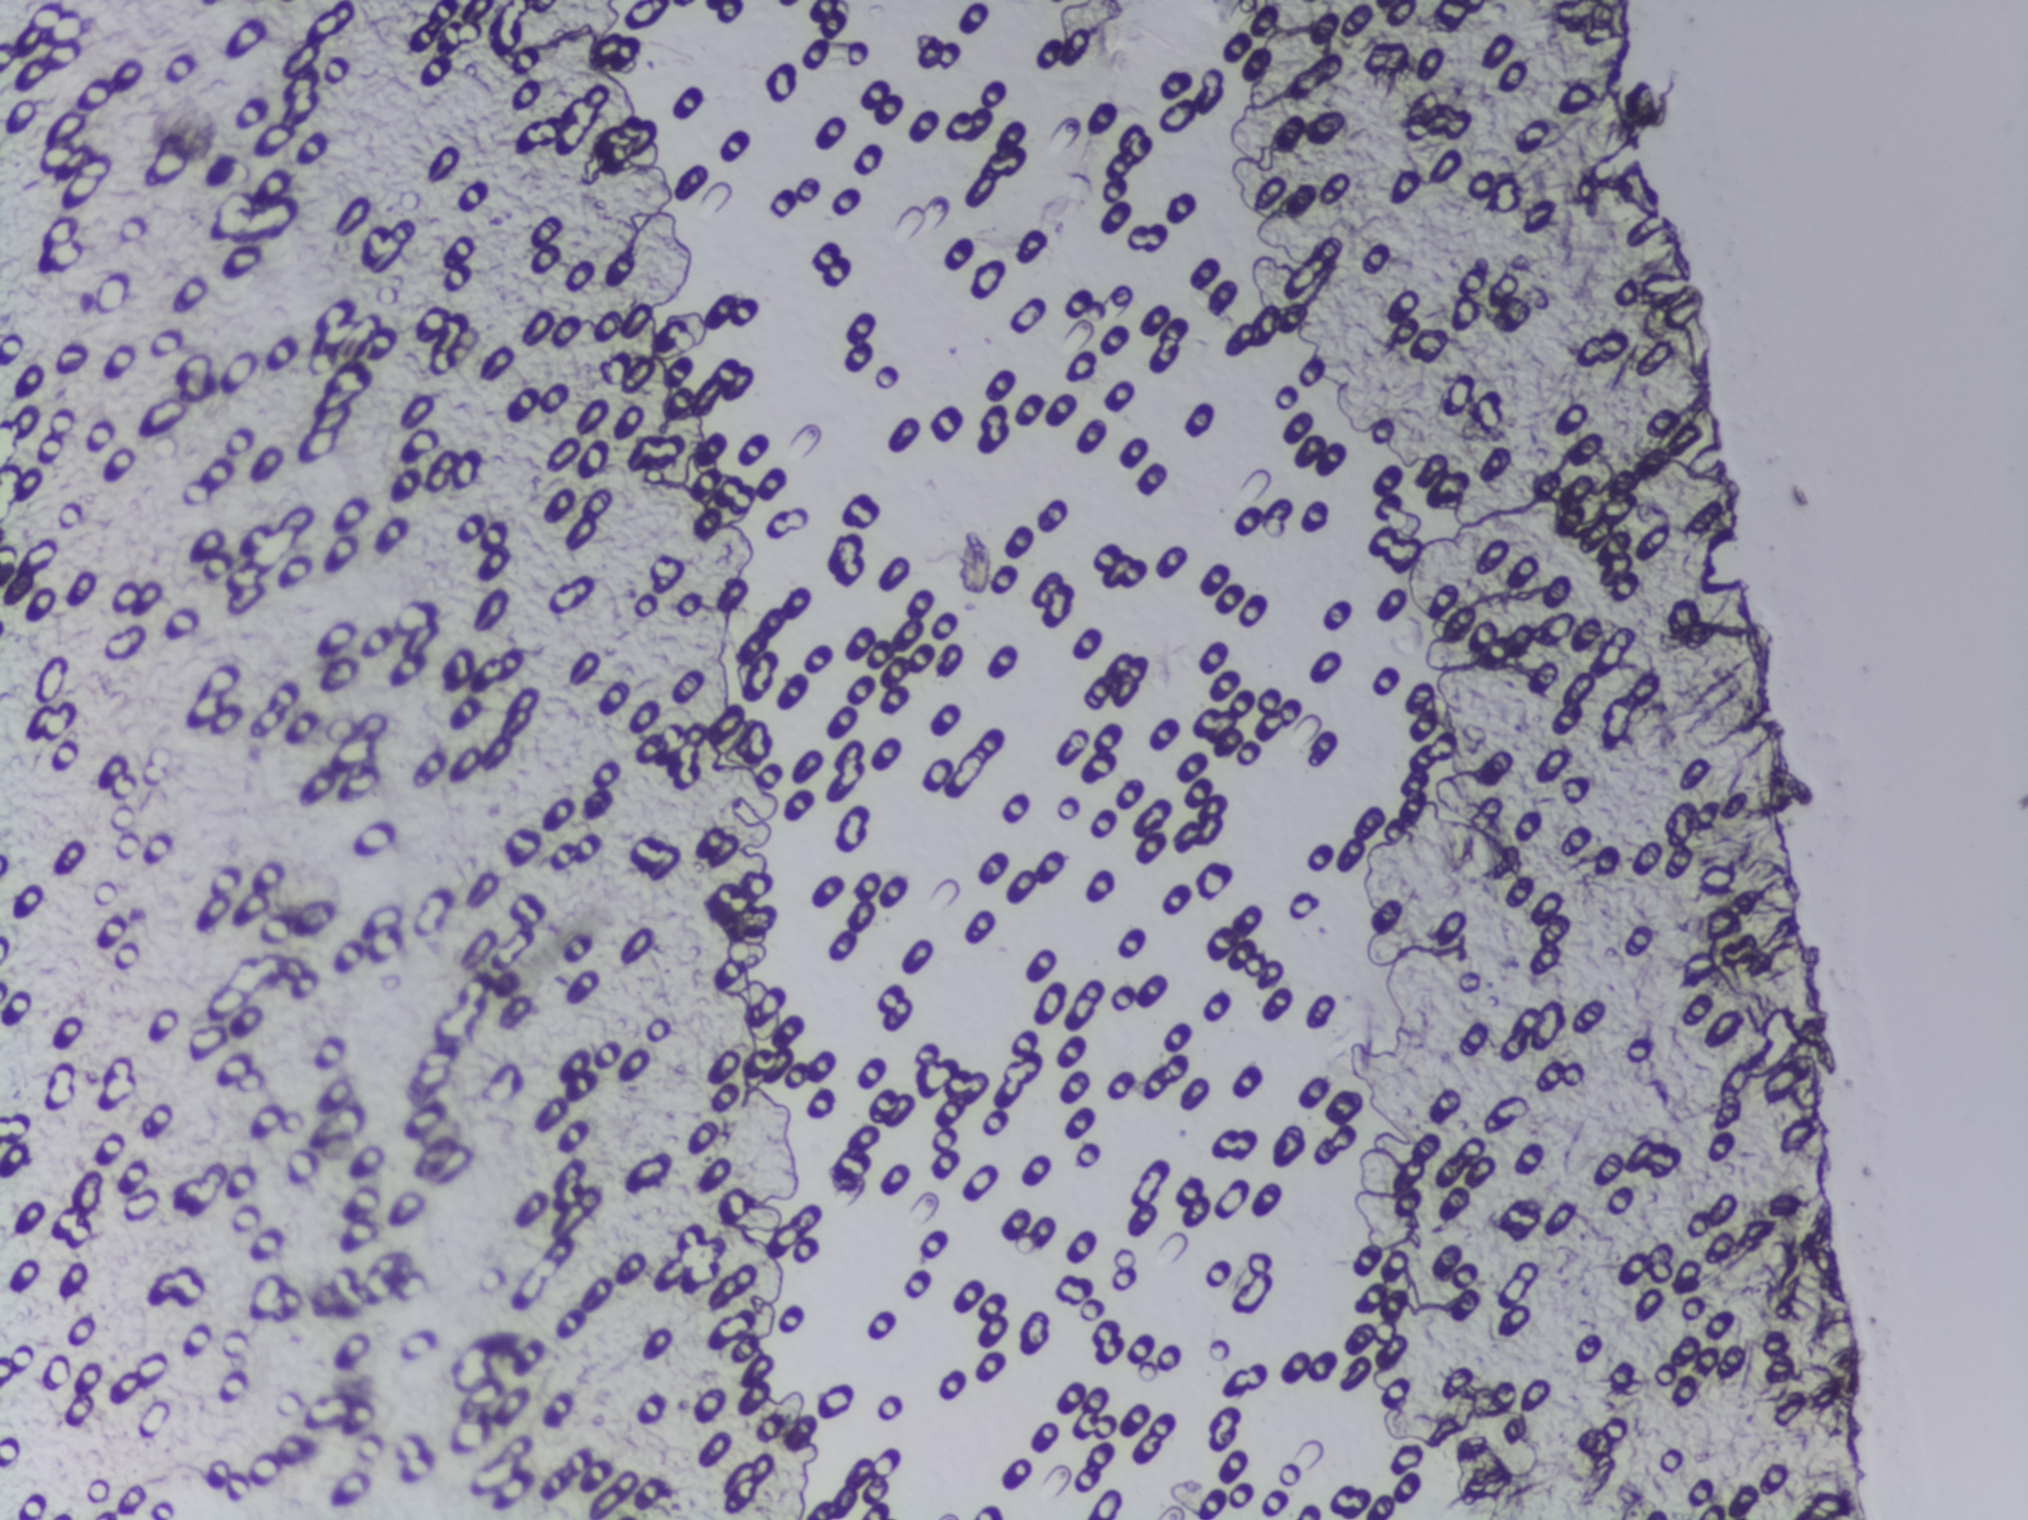
Urine filtration membrane under a 4× objective, photographed by an automated digital microscope.
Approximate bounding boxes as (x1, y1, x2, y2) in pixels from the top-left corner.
The expert annotation outlines no Schistosoma egg in this image.